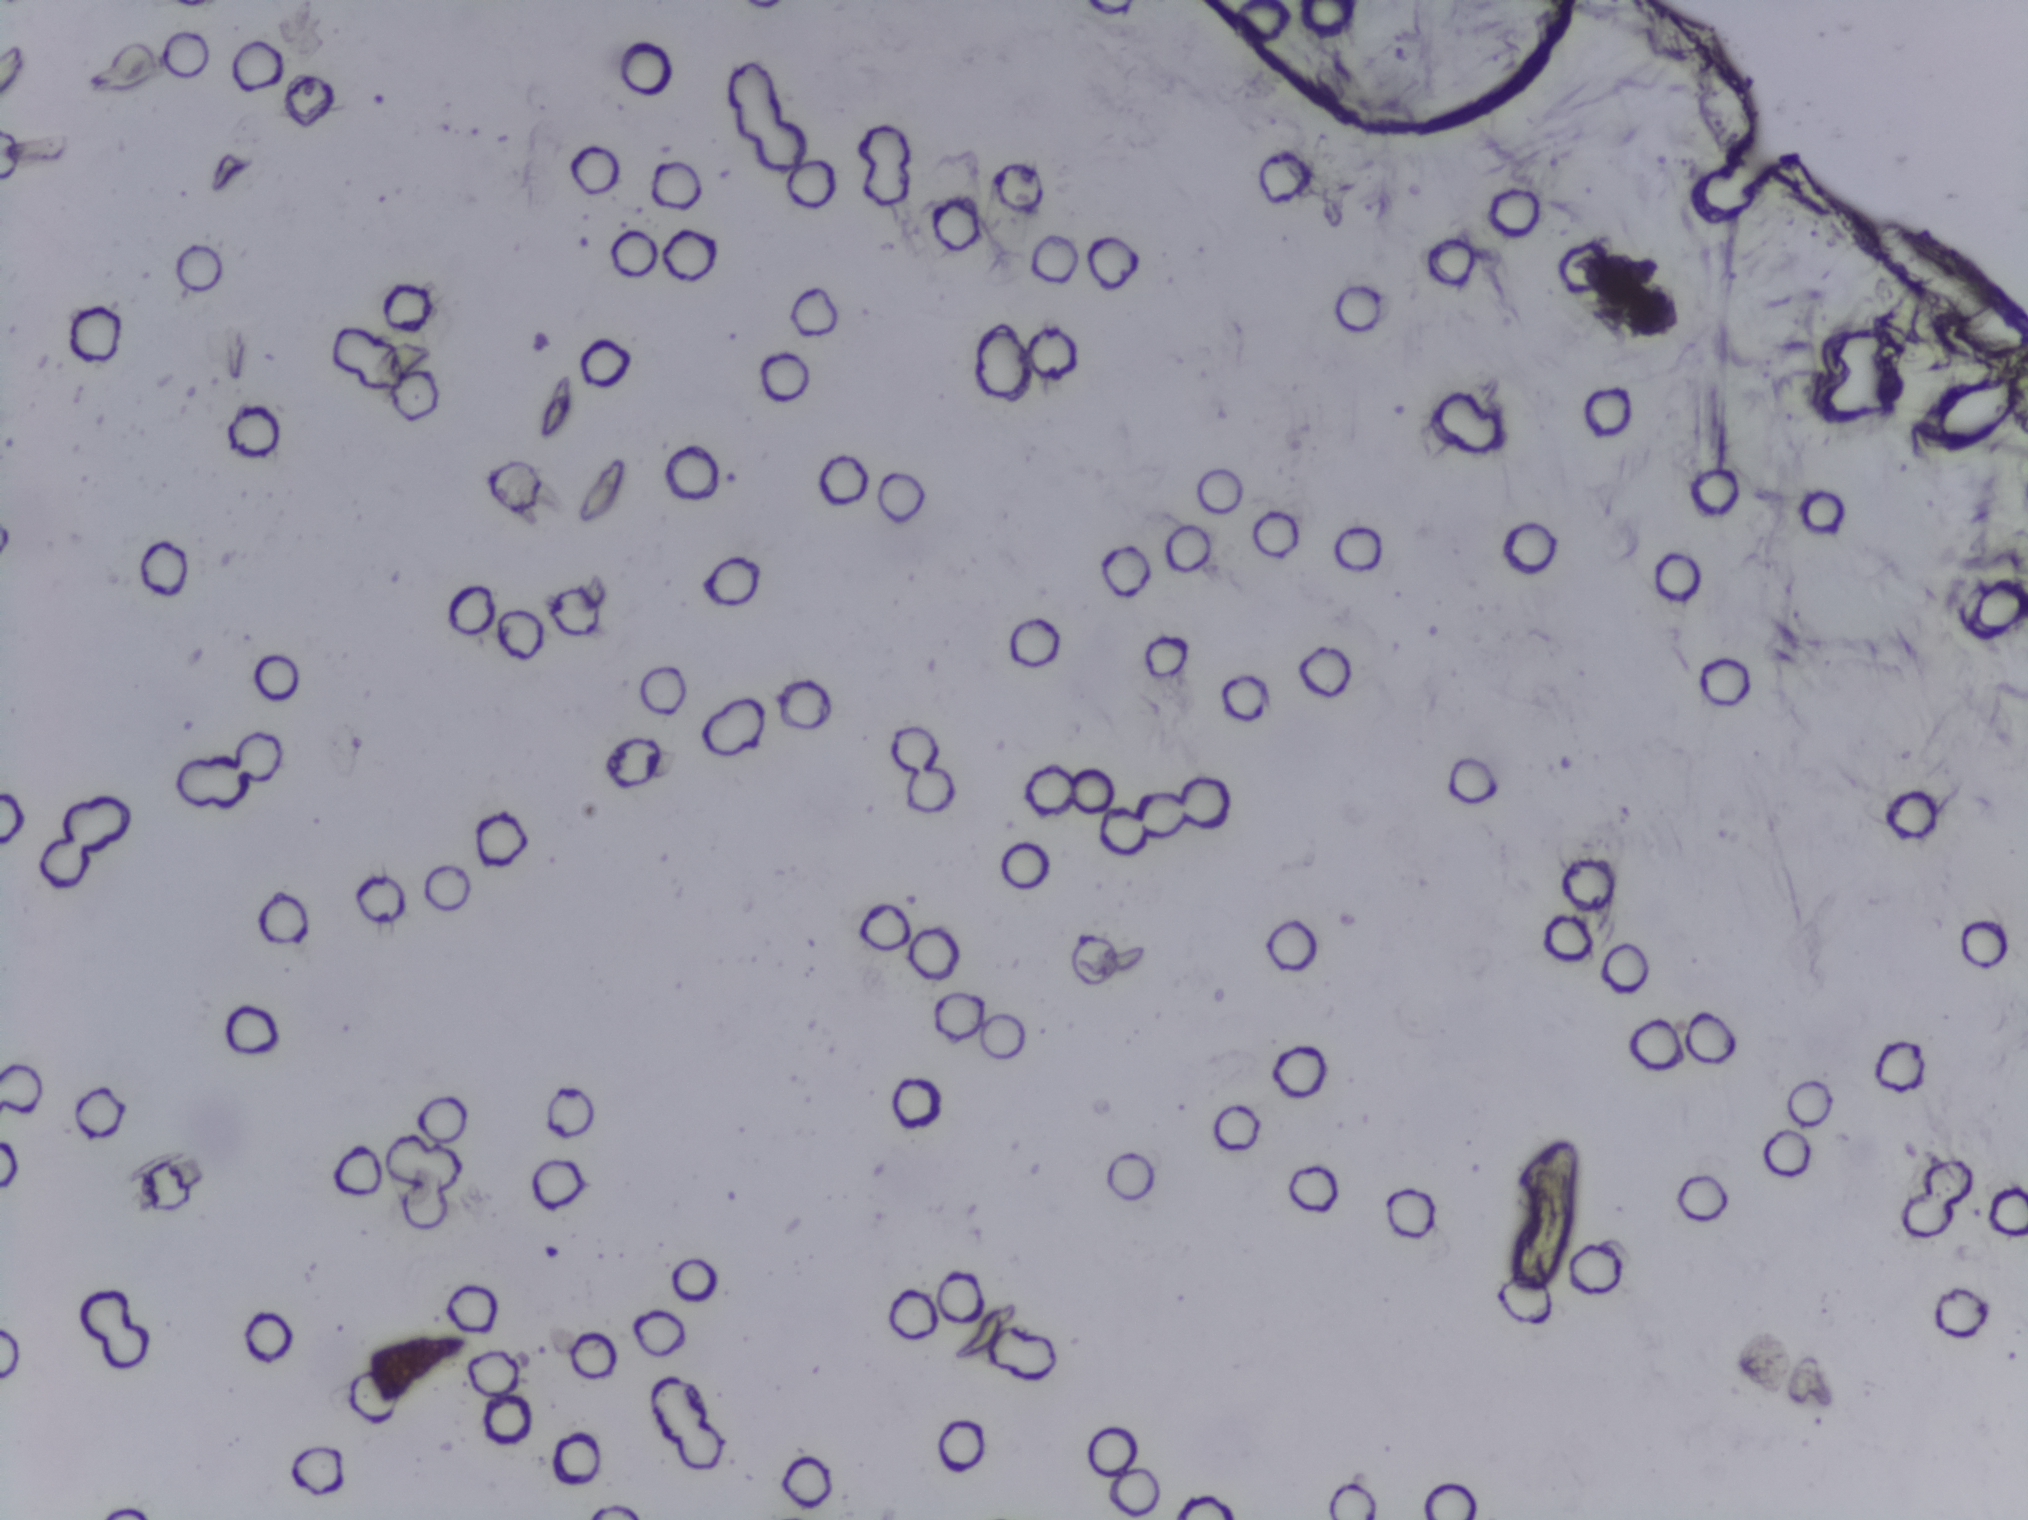
Photograph from an automated digital microscope: urine filter membrane, 4× objective. The image covers about 1.5 × 1.1 mm of the membrane.
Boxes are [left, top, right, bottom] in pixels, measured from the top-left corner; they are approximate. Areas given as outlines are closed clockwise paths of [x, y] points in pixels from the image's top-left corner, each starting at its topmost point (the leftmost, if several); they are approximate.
The expert annotation marks no Schistosoma egg in this field of view.